Photograph from an automated digital microscope: urine filter membrane, 4× objective.
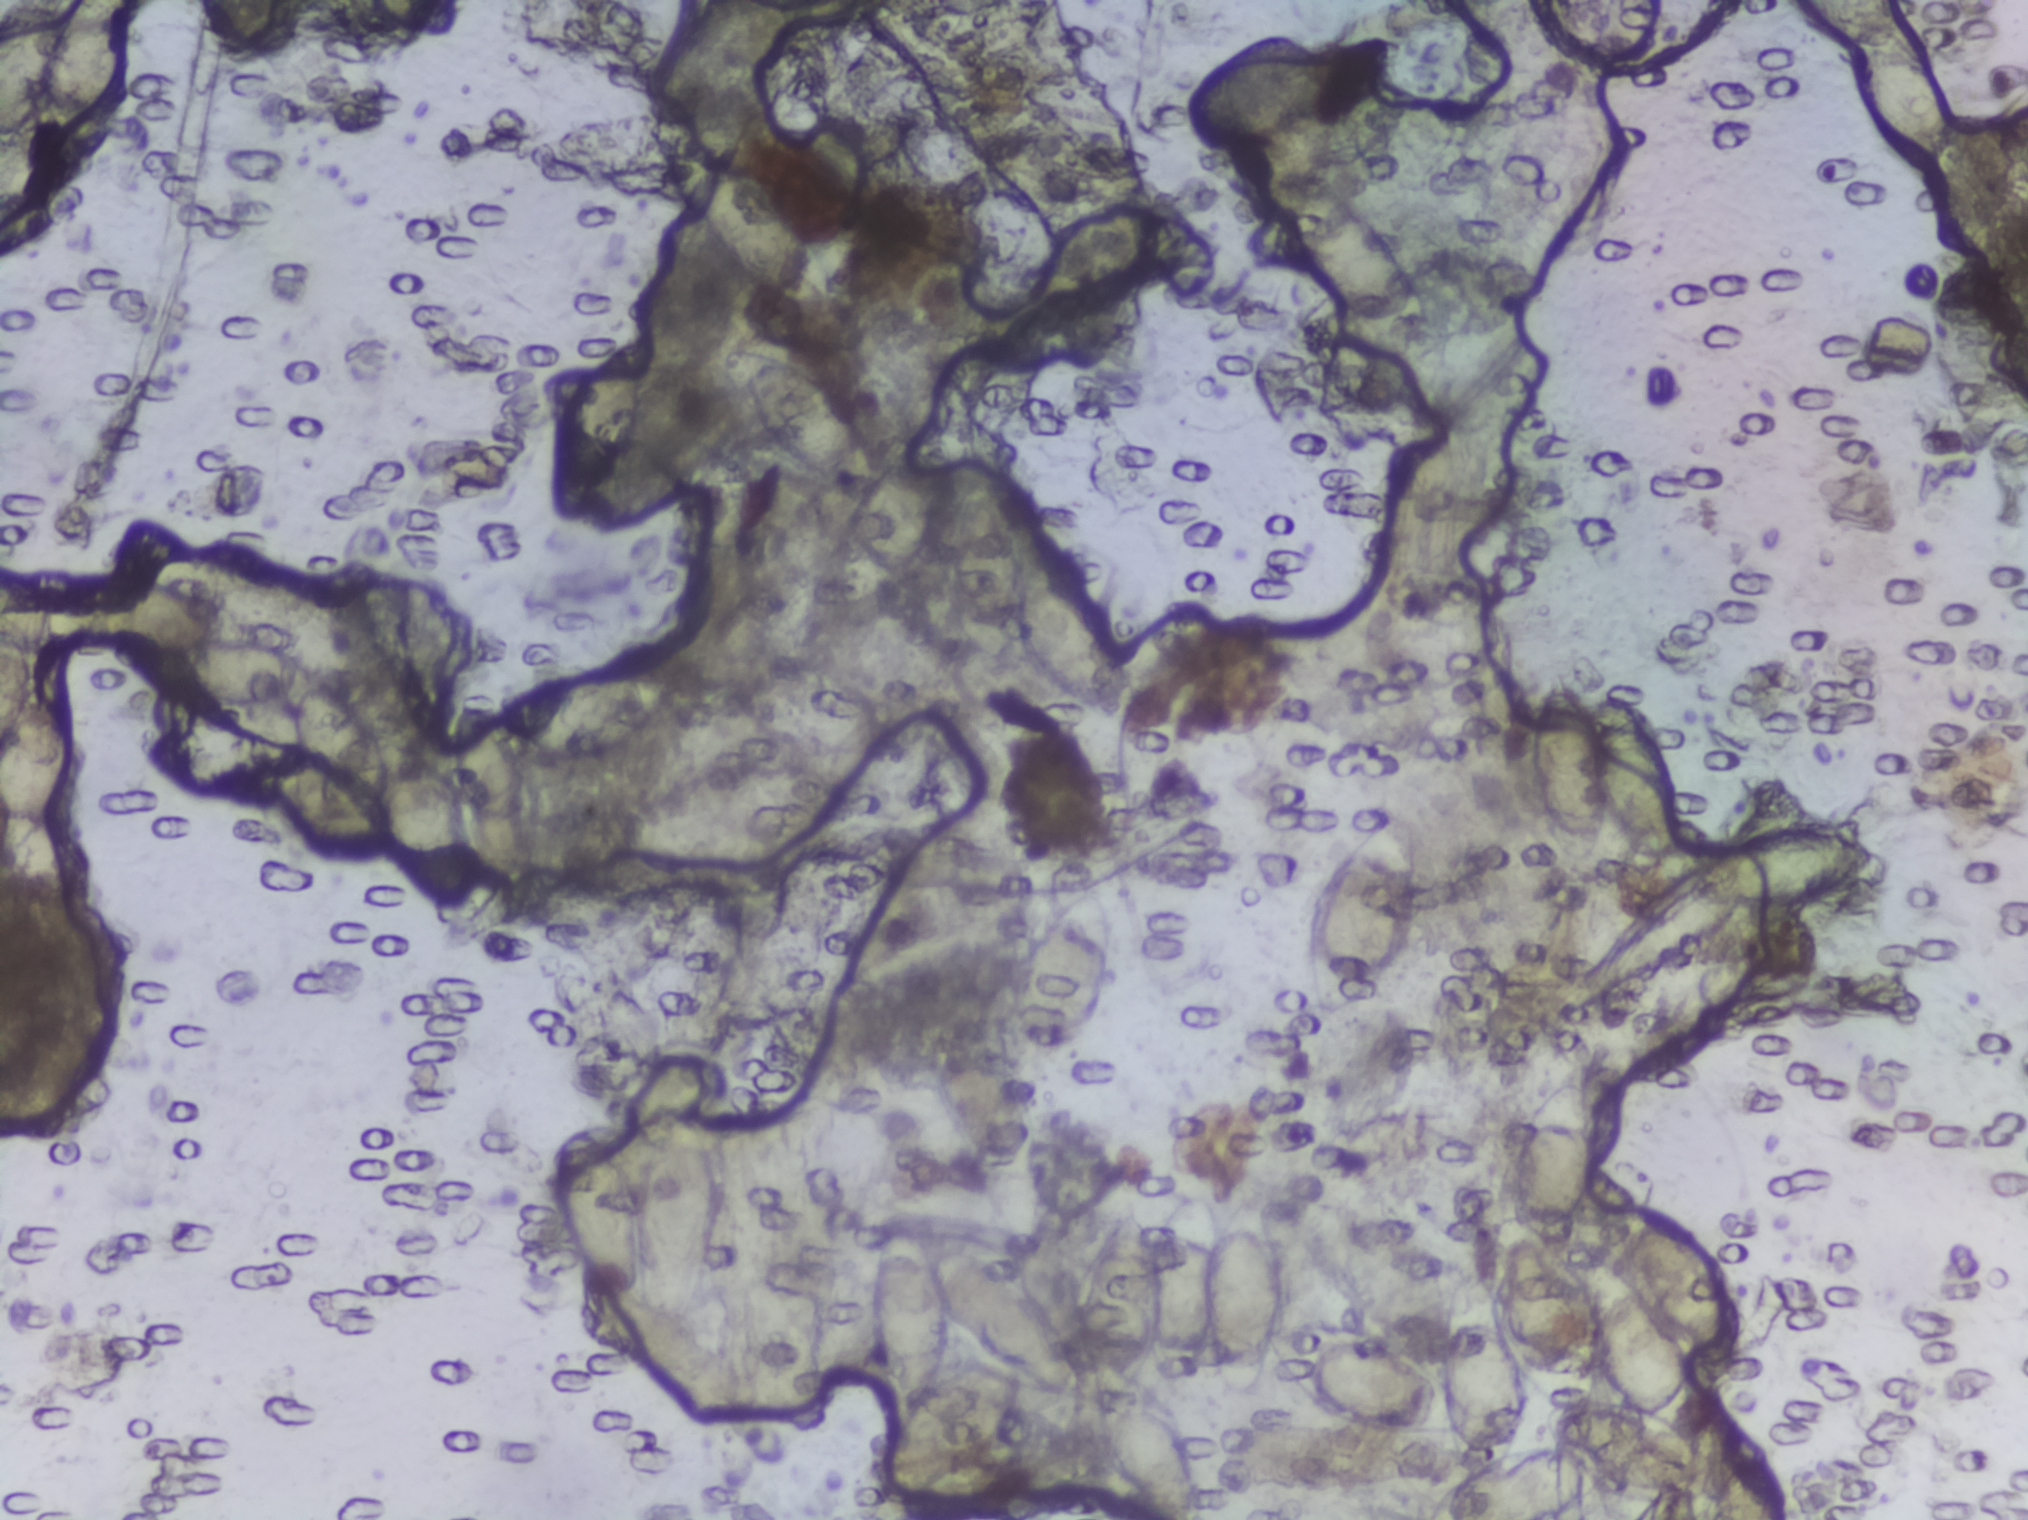
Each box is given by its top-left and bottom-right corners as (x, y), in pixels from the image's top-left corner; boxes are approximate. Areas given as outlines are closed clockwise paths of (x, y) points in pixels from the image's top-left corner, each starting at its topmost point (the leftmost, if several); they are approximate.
13 areas of this image are outlined as Schistosoma eggs, from left to right: box top-left (0, 558), bottom-right (72, 840) (reaching the left edge of the frame); outline (72, 567), (142, 567), (201, 583), (221, 613), (222, 634), (285, 646), (301, 659), (304, 684), (318, 683), (355, 705), (397, 752), (417, 750), (448, 776), (448, 722), (456, 704), (470, 696), (493, 710), (526, 684), (606, 670), (647, 669), (679, 677), (679, 684), (650, 727), (609, 754), (557, 759), (530, 750), (527, 818), (496, 822), (465, 807), (478, 852), (480, 899), (468, 917), (456, 918), (410, 893), (381, 839), (359, 834), (298, 774), (285, 728), (289, 698), (245, 715), (205, 715), (161, 702), (135, 680), (133, 655), (91, 644), (61, 616), (52, 581) (eggs clustered together); box top-left (540, 334), bottom-right (651, 525); box top-left (549, 1114), bottom-right (719, 1328); outline (744, 343), (795, 361), (834, 386), (874, 470), (894, 456), (934, 452), (949, 488), (967, 468), (987, 471), (1018, 525), (1022, 547), (1025, 538), (1052, 543), (1107, 606), (1125, 658), (1123, 713), (1104, 720), (1040, 680), (1019, 654), (1013, 617), (1002, 631), (973, 622), (952, 586), (941, 512), (920, 565), (889, 590), (860, 605), (808, 609), (801, 598), (803, 573), (847, 498), (786, 465), (742, 411), (728, 352) (eggs clustered together); box top-left (867, 1208), bottom-right (1074, 1502); box top-left (931, 1022), bottom-right (1040, 1190); box top-left (1016, 882), bottom-right (1117, 1048); box top-left (1309, 812), bottom-right (1424, 1020); outline (1568, 1076), (1587, 1085), (1594, 1104), (1596, 1166), (1590, 1194), (1561, 1237), (1585, 1264), (1589, 1250), (1608, 1259), (1610, 1210), (1653, 1205), (1691, 1229), (1728, 1278), (1739, 1321), (1738, 1366), (1722, 1382), (1692, 1375), (1694, 1434), (1716, 1462), (1710, 1484), (1661, 1498), (1622, 1498), (1596, 1486), (1541, 1519), (1429, 1519), (1434, 1492), (1462, 1469), (1447, 1434), (1352, 1423), (1297, 1393), (1270, 1359), (1255, 1394), (1234, 1394), (1215, 1368), (1210, 1347), (1189, 1376), (1170, 1381), (1152, 1363), (1141, 1383), (1169, 1402), (1195, 1439), (1206, 1473), (1205, 1516), (1159, 1519), (1120, 1486), (1090, 1422), (1095, 1388), (1082, 1348), (1079, 1299), (1093, 1249), (1121, 1216), (1136, 1207), (1156, 1233), (1165, 1212), (1190, 1193), (1208, 1191), (1221, 1215), (1244, 1194), (1261, 1192), (1288, 1256), (1279, 1325), (1345, 1326), (1432, 1360), (1449, 1275), (1467, 1261), (1490, 1282), (1496, 1224), (1515, 1215), (1514, 1166), (1527, 1113) (eggs clustered together; reaching the bottom edge of the frame); box top-left (1525, 669), bottom-right (1686, 869); box top-left (1685, 816), bottom-right (1879, 911); box top-left (1795, 0), bottom-right (1944, 176) (reaching the top edge of the frame). A single outlined area may contain several eggs.